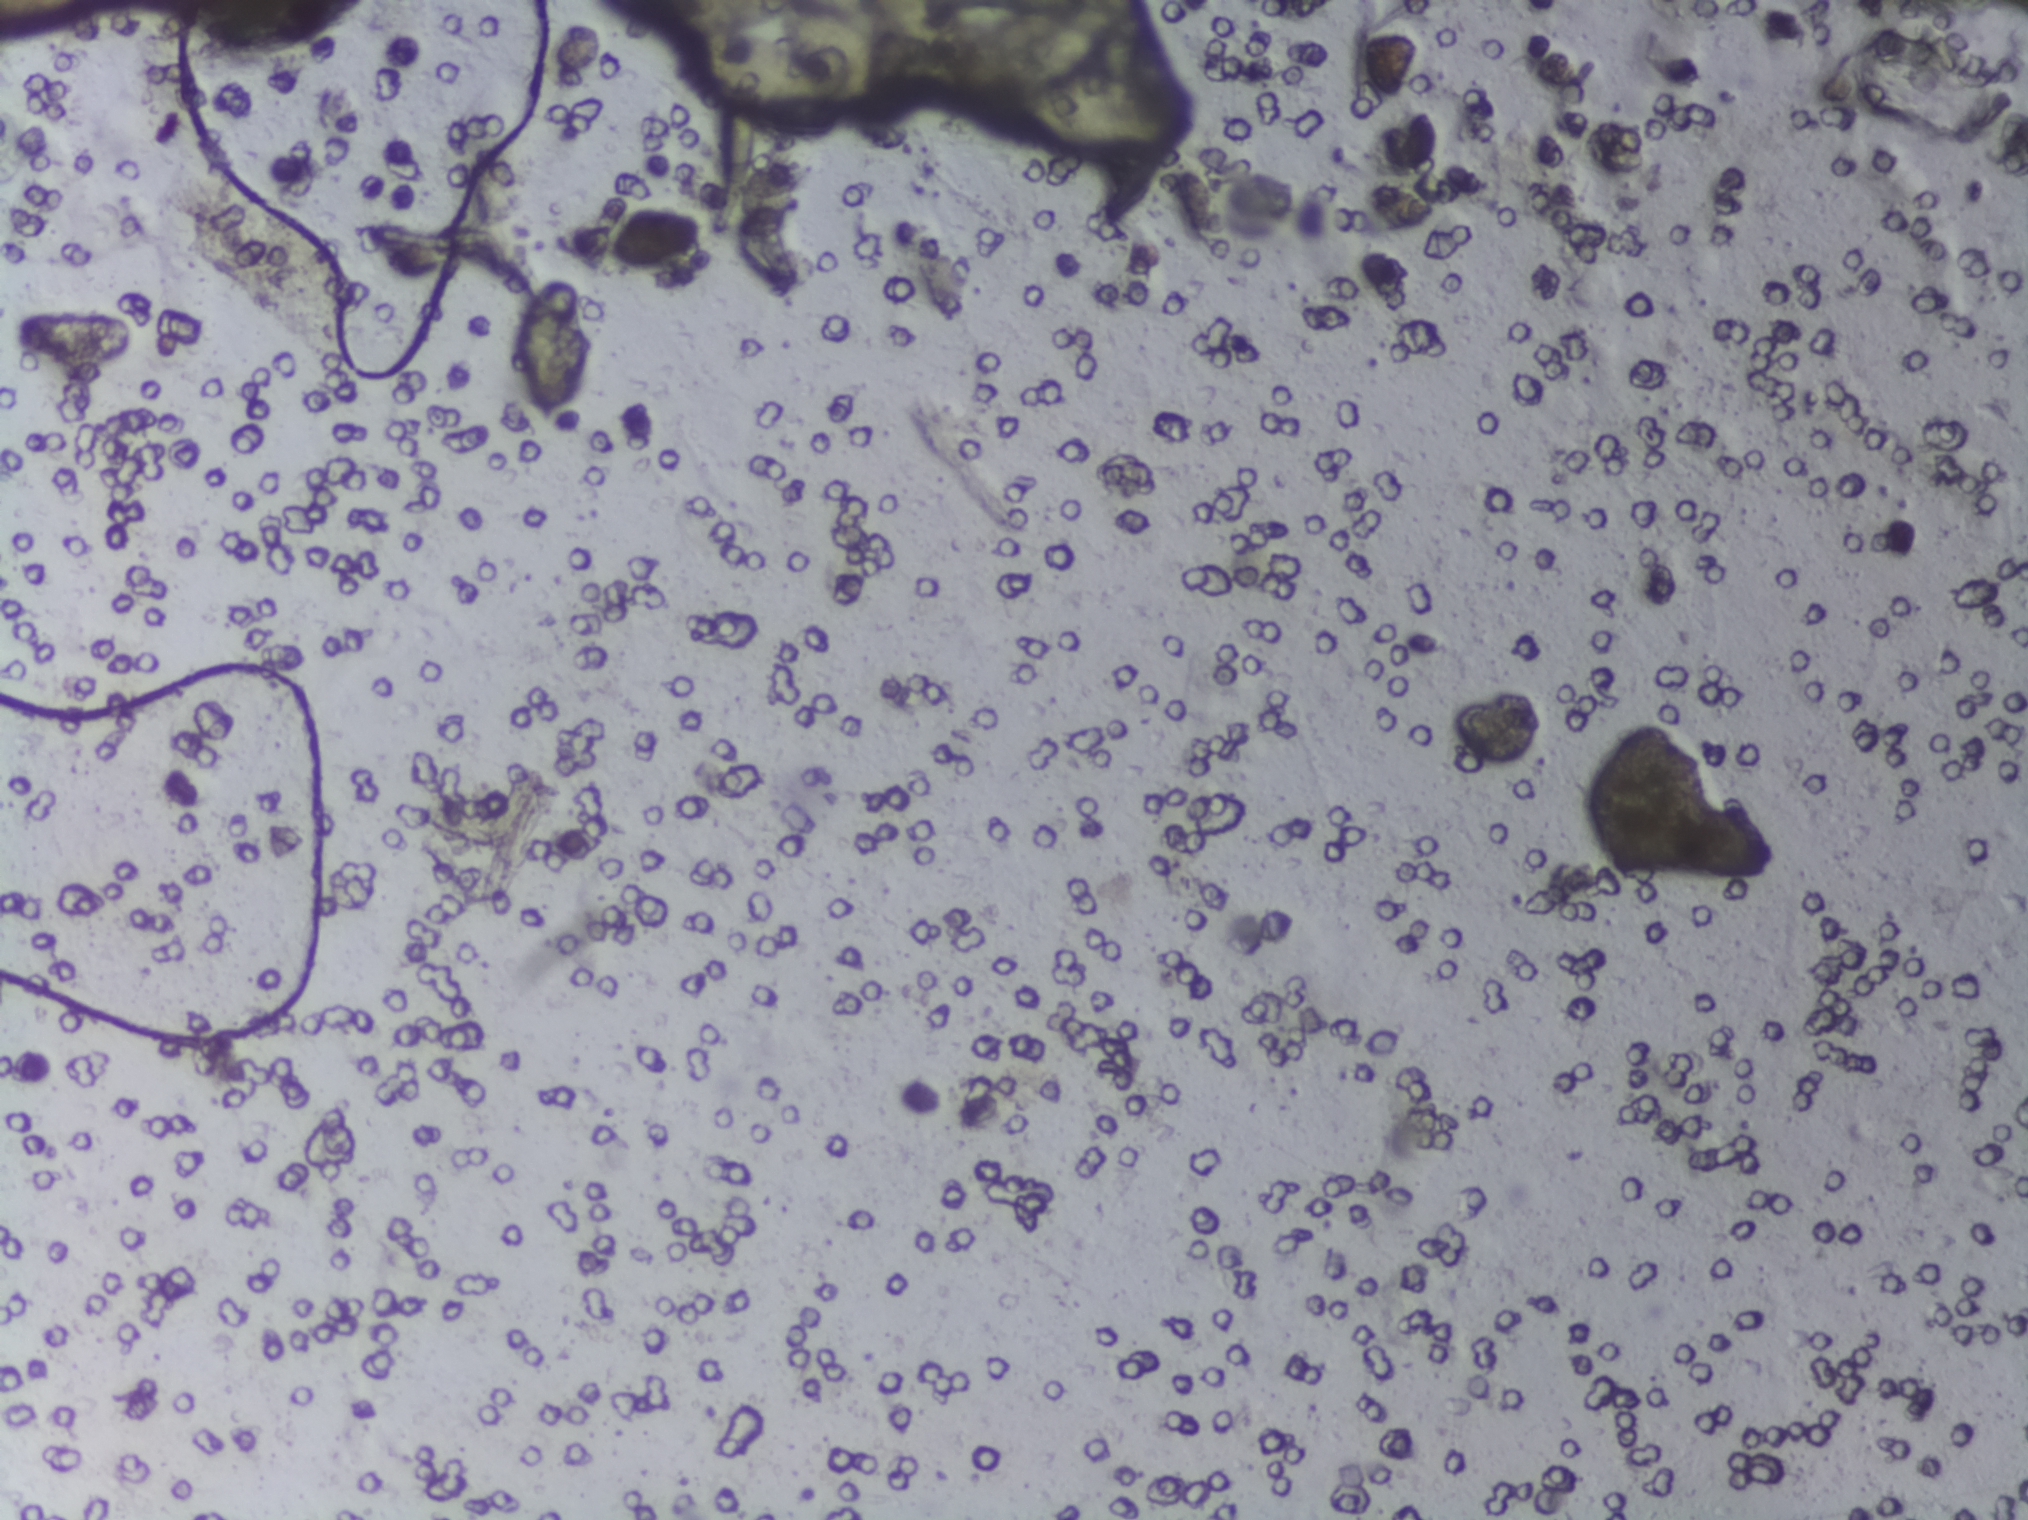
Photomicrograph of a urine filtration membrane, 4× objective. Field of view: about 1.5 mm wide and 1.1 mm high.
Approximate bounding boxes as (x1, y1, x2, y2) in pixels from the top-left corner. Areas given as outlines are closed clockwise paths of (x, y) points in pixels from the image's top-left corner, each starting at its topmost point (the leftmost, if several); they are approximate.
The expert annotation outlines Schistosoma eggs in two areas, left to right: box (513, 279, 591, 426) and outline (602, 0), (986, 0), (1036, 11), (1075, 0), (1142, 0), (1176, 89), (1194, 110), (1196, 133), (1158, 156), (1077, 153), (1035, 133), (1022, 114), (1023, 97), (976, 98), (949, 84), (953, 52), (884, 44), (904, 95), (905, 134), (878, 141), (840, 112), (842, 130), (835, 136), (792, 134), (721, 109), (688, 77), (685, 35), (664, 34) (a cluster of eggs; reaching the top edge of the frame). Eggs that touch can end up inside the same outlined area.